Urine filter membrane photographed through a 4× microscope objective.
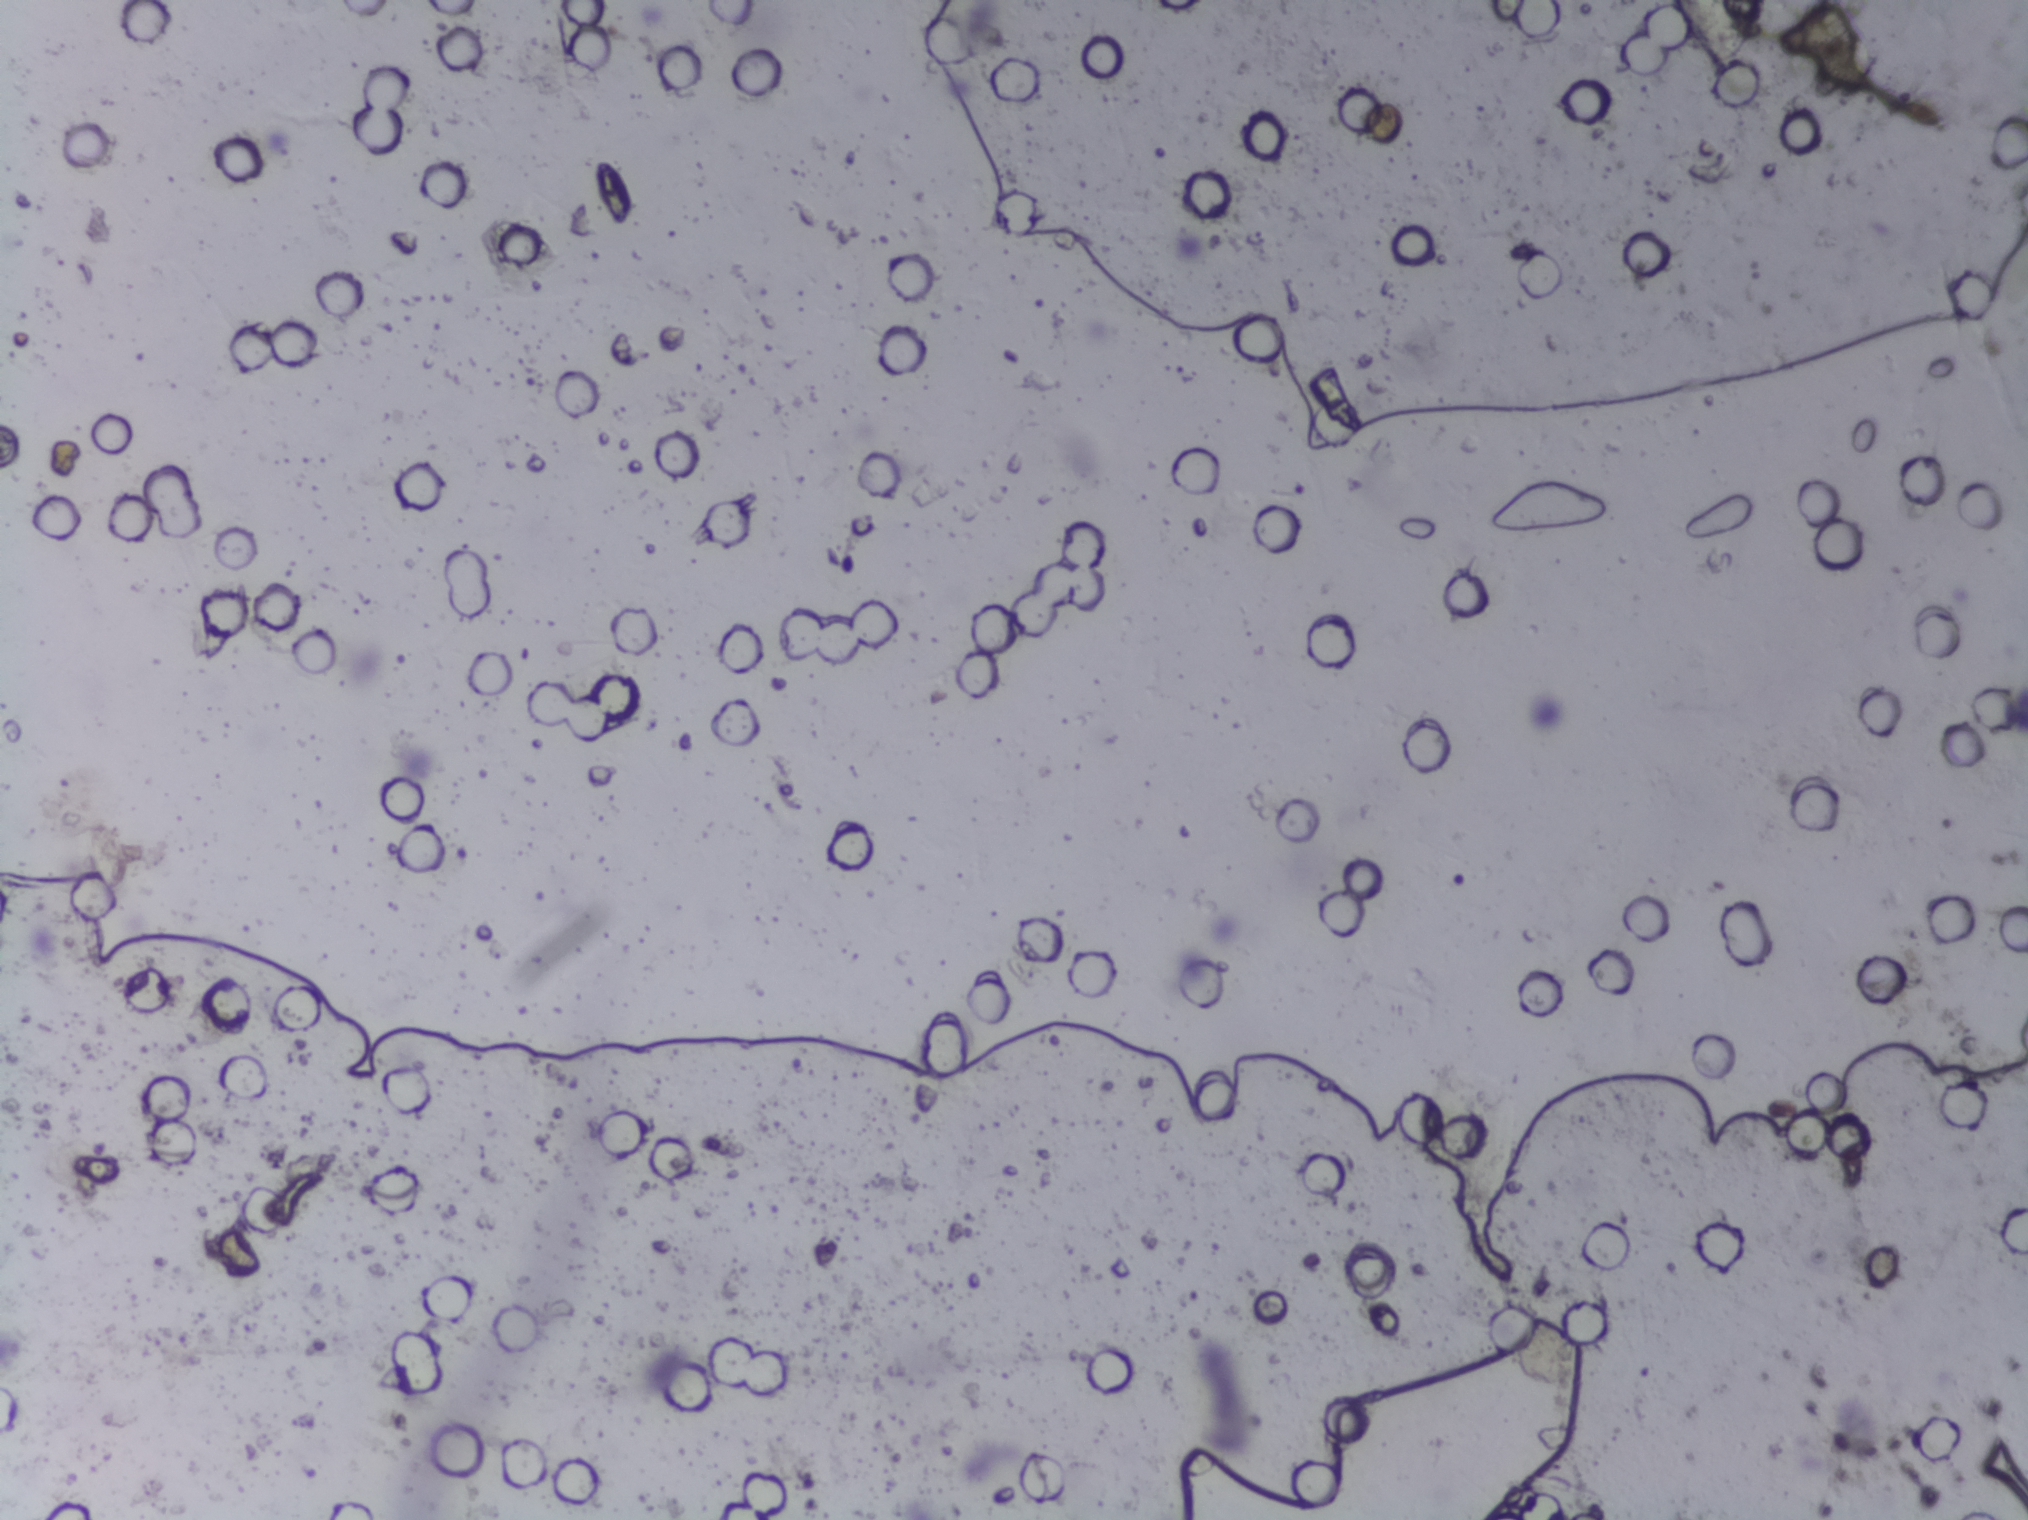
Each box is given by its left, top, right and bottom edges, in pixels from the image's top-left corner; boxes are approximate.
The expert annotation outlines no Schistosoma egg in this image.